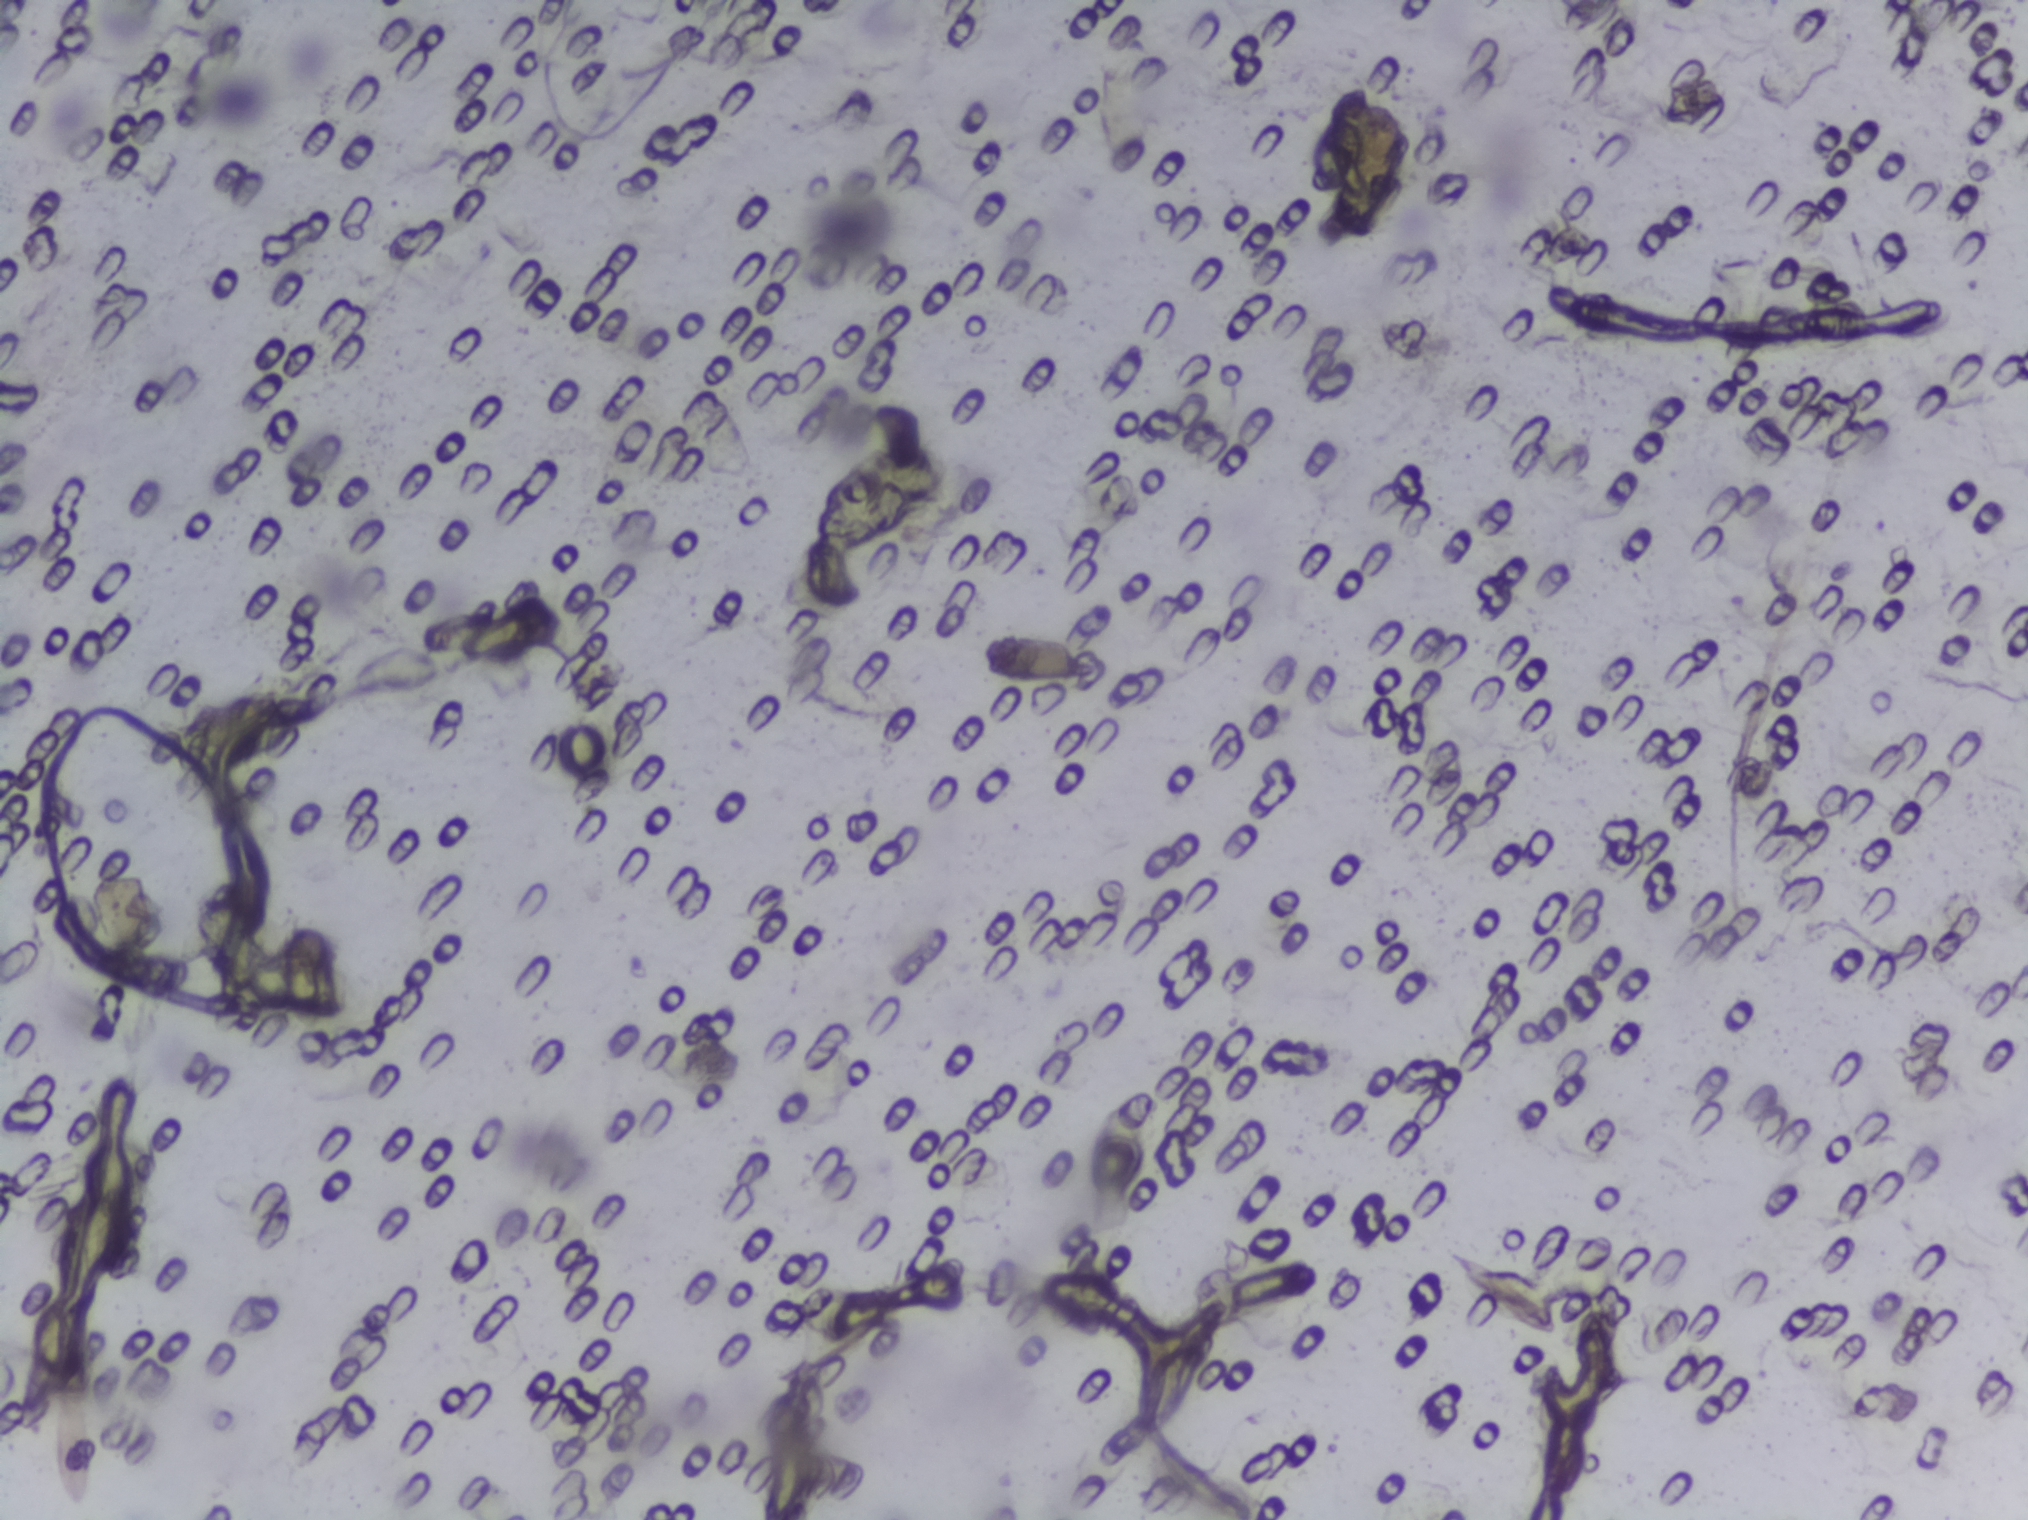
Microscope photograph (4× objective) of a membrane that a urine sample was filtered through.
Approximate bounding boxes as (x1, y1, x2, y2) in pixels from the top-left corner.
No Schistosoma egg is outlined in this image's expert annotation.